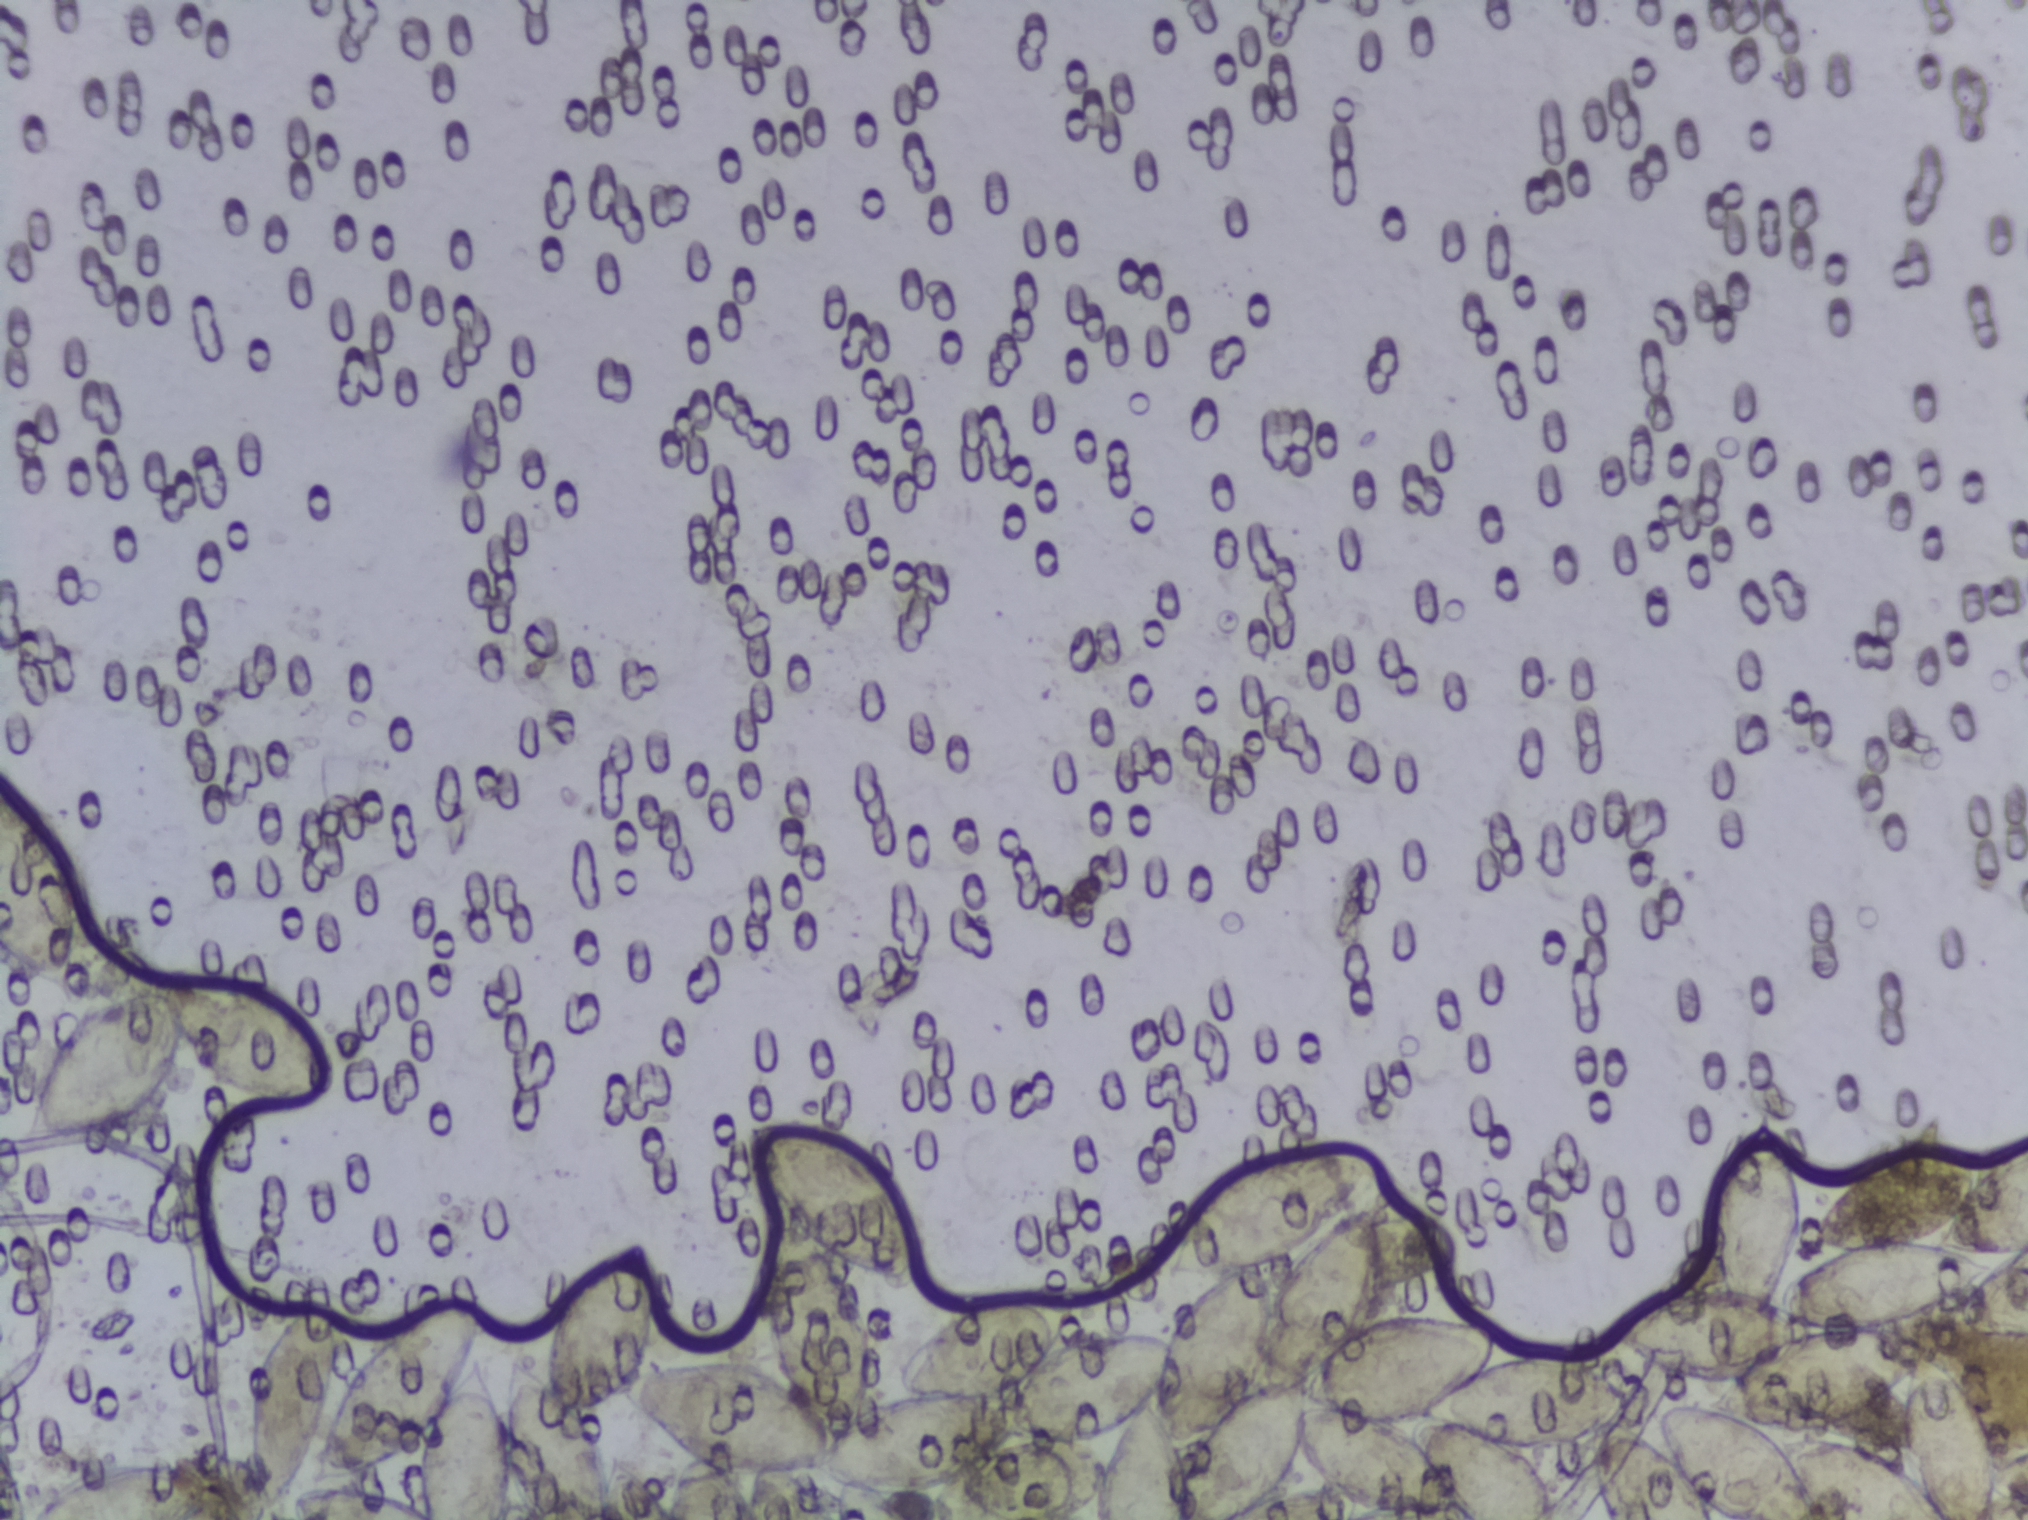
Photomicrograph of a urine filtration membrane, 4× objective.
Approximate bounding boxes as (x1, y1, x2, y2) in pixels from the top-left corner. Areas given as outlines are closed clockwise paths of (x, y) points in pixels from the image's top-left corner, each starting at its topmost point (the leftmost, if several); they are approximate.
Findings: four areas outlined as Schistosoma eggs. Locations: box (0, 774, 85, 1008) (reaching the left edge of the frame); box (21, 974, 343, 1151); box (27, 1461, 213, 1519) (reaching the bottom edge of the frame); outline (1764, 1102), (1774, 1106), (1800, 1166), (1808, 1204), (1792, 1277), (1819, 1255), (1809, 1237), (1831, 1185), (1896, 1148), (1920, 1124), (1942, 1118), (1977, 1171), (2027, 1140), (2027, 1339), (1958, 1331), (1943, 1322), (1943, 1305), (1900, 1330), (1924, 1338), (1986, 1402), (2000, 1436), (2000, 1509), (1994, 1519), (1605, 1519), (1593, 1483), (1592, 1448), (1547, 1455), (1522, 1451), (1544, 1476), (1562, 1519), (1465, 1519), (1450, 1508), (1427, 1515), (1355, 1511), (1354, 1519), (1092, 1519), (1097, 1500), (1065, 1519), (916, 1519), (928, 1495), (905, 1499), (913, 1519), (530, 1519), (515, 1499), (510, 1519), (292, 1519), (289, 1495), (271, 1512), (255, 1497), (245, 1398), (274, 1329), (314, 1295), (336, 1300), (335, 1386), (344, 1366), (393, 1322), (442, 1296), (481, 1290), (481, 1348), (503, 1406), (513, 1358), (545, 1363), (545, 1338), (580, 1271), (623, 1243), (641, 1240), (658, 1294), (646, 1361), (710, 1354), (752, 1360), (773, 1372), (760, 1329), (760, 1272), (783, 1213), (758, 1177), (747, 1126), (764, 1118), (829, 1130), (872, 1154), (892, 1176), (924, 1236), (931, 1281), (917, 1291), (887, 1287), (849, 1268), (873, 1314), (882, 1397), (898, 1390), (899, 1371), (917, 1343), (983, 1296), (1071, 1295), (1075, 1341), (1113, 1329), (1166, 1330), (1201, 1283), (1163, 1280), (1177, 1227), (1215, 1179), (1297, 1143), (1352, 1139), (1384, 1159), (1384, 1175), (1369, 1195), (1382, 1200), (1386, 1215), (1377, 1316), (1426, 1310), (1494, 1324), (1504, 1336), (1495, 1360), (1534, 1344), (1606, 1351), (1636, 1392), (1623, 1421), (1666, 1452), (1657, 1407), (1714, 1402), (1718, 1384), (1689, 1384), (1619, 1349), (1613, 1329), (1621, 1311), (1645, 1292), (1666, 1282), (1709, 1281), (1703, 1205), (1721, 1159), (1747, 1135) (a cluster of eggs; reaching the right and bottom edges of the frame). A single outlined area may contain several eggs. A marked egg may occasionally be S. mansoni rather than S. haematobium.